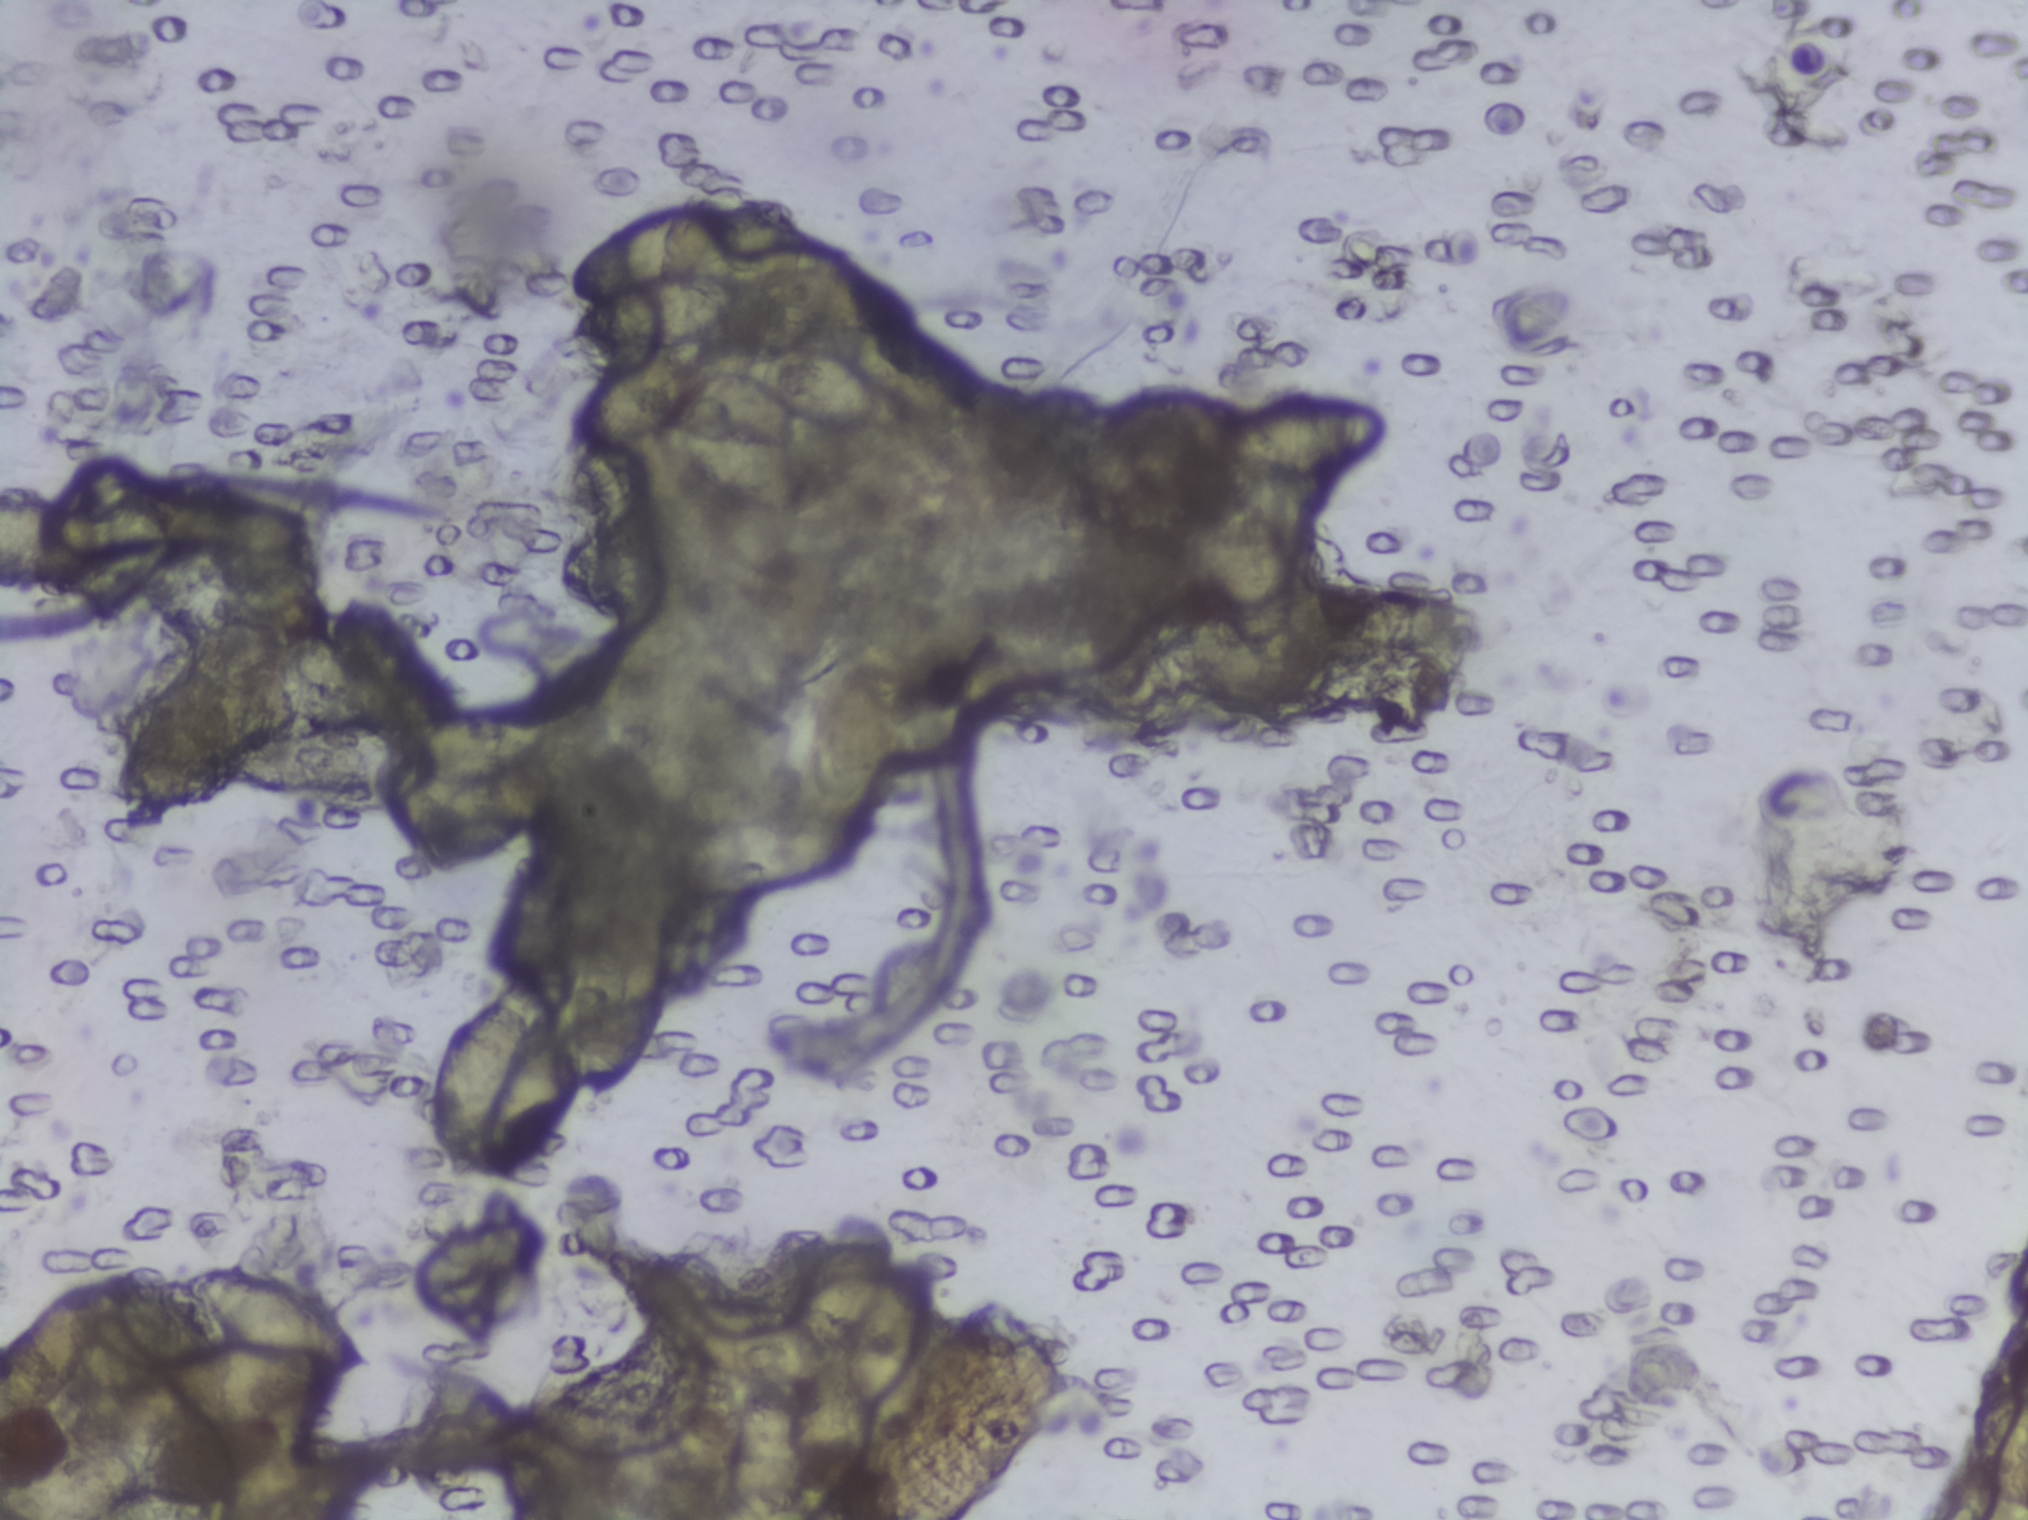
Microscope photograph (4× objective) of a membrane that a urine sample was filtered through.
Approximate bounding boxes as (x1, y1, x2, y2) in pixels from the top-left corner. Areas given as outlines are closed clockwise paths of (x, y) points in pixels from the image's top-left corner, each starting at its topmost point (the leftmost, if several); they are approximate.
Schistosoma egg areas, outlined: box (182, 1261, 377, 1382); box (425, 1003, 575, 1177); box (562, 202, 881, 453); outline (922, 1251), (936, 1261), (942, 1294), (924, 1360), (894, 1403), (870, 1409), (872, 1444), (843, 1492), (825, 1505), (800, 1509), (787, 1489), (785, 1433), (811, 1369), (831, 1345), (842, 1344), (860, 1297), (876, 1278); box (799, 659, 890, 808); box (1211, 392, 1385, 486). An outlined area can hold more than one egg. A marked egg may occasionally be S. mansoni rather than S. haematobium.